Urine filter membrane photographed through a 4× microscope objective.
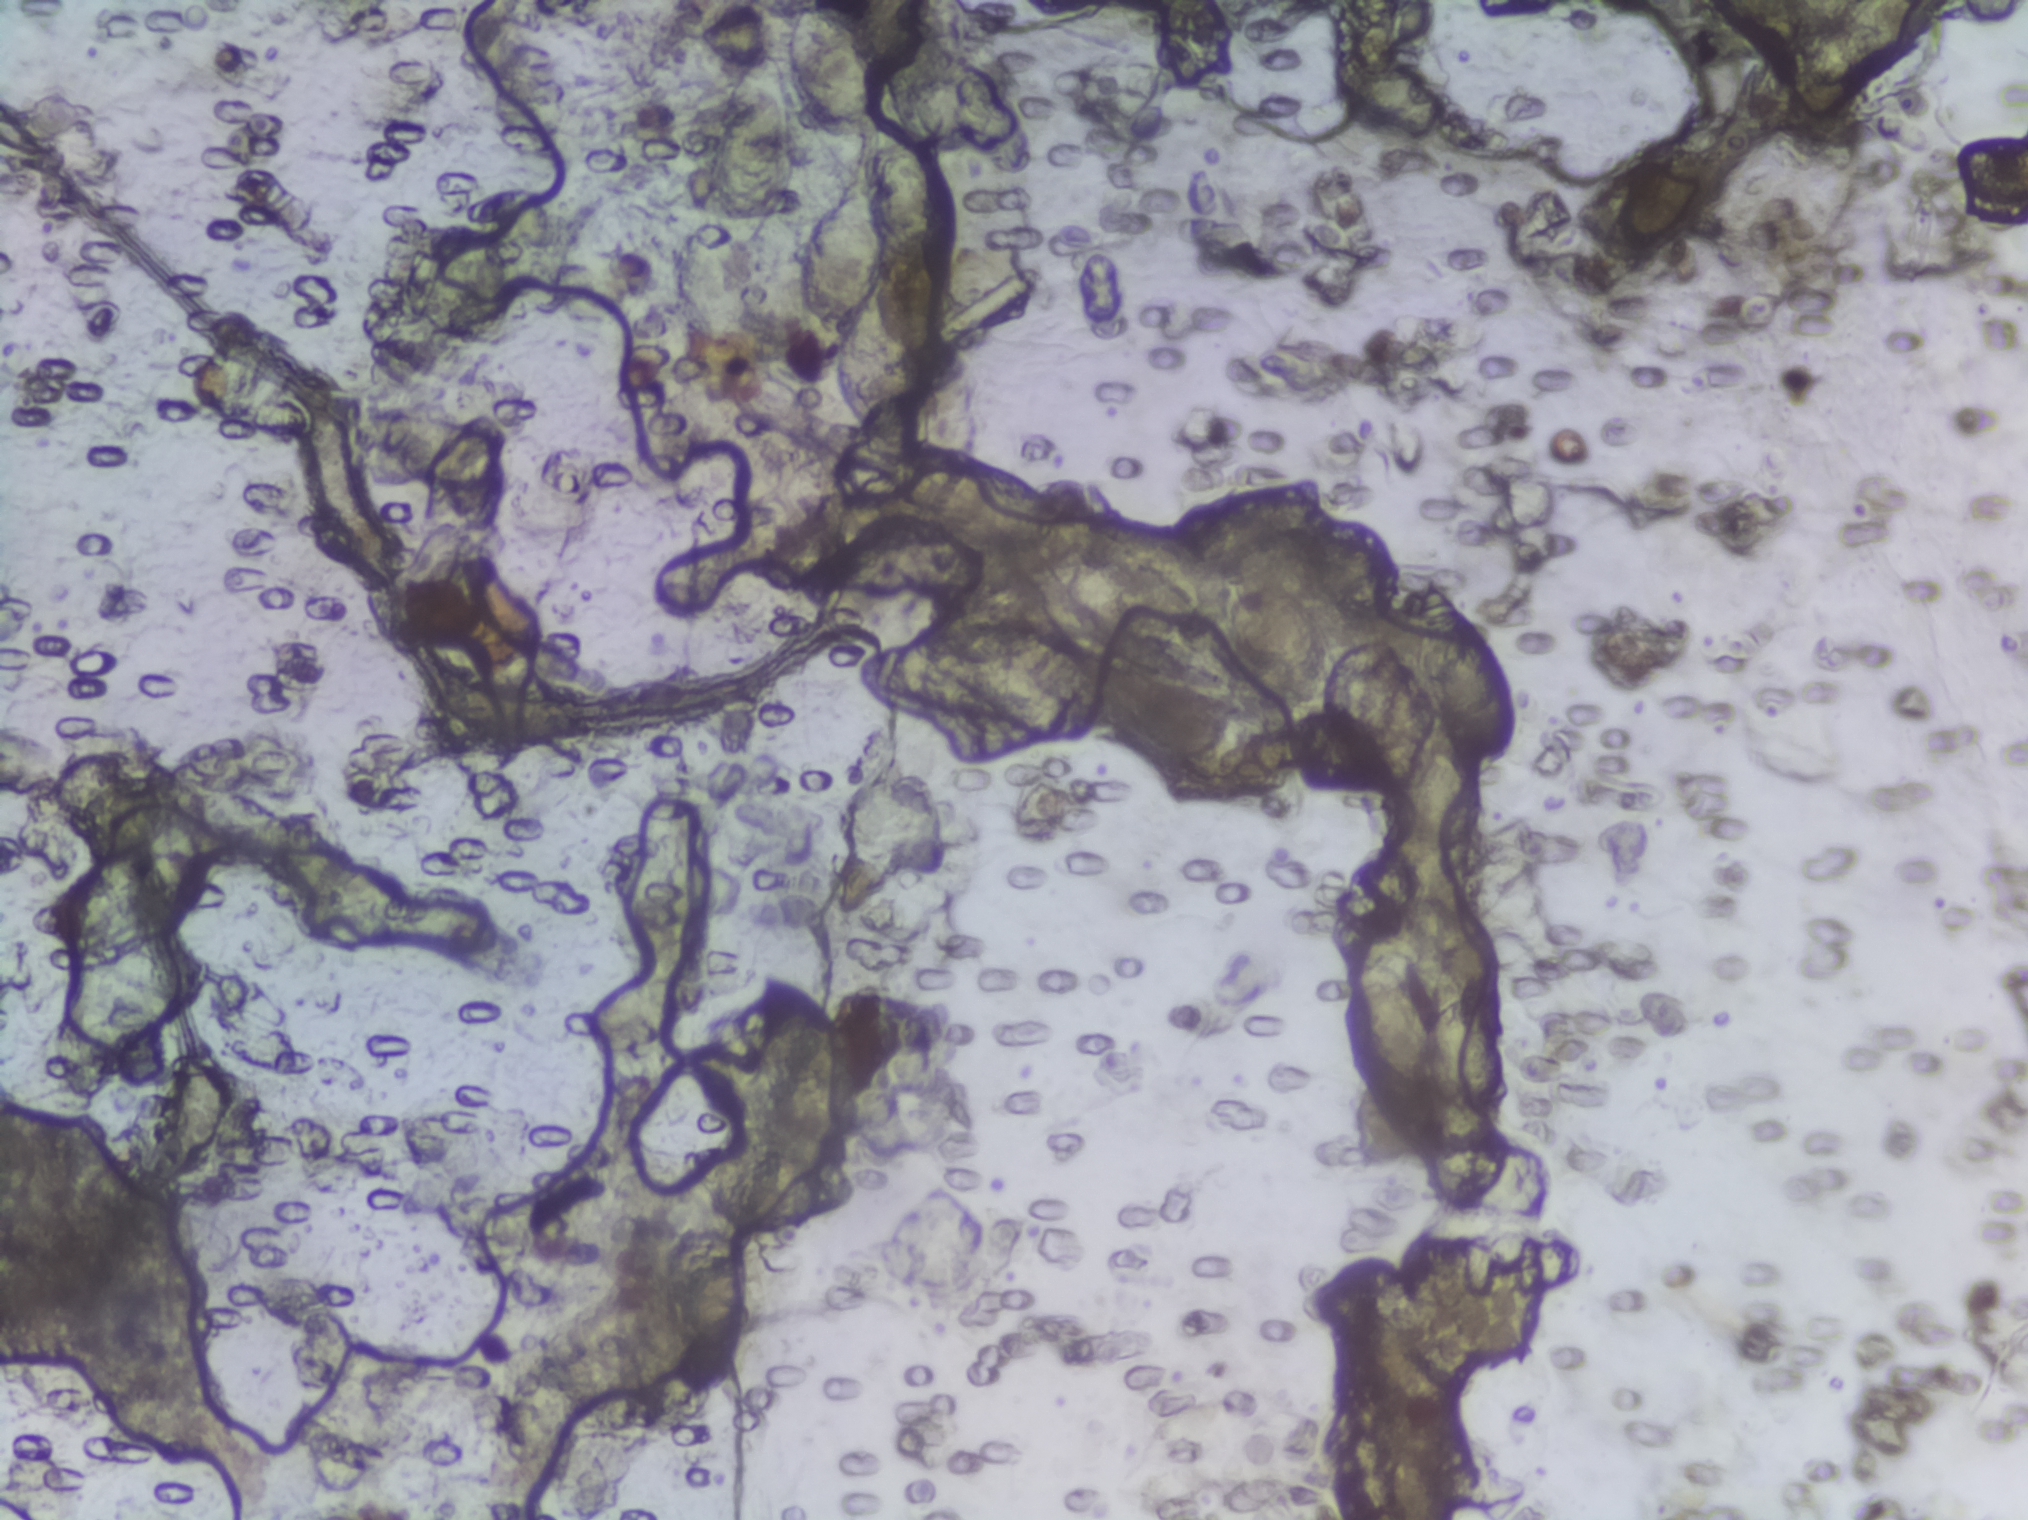
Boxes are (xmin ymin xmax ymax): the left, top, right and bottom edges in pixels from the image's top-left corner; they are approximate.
Schistosoma eggs, outlined areas: (xmin=710 ymin=51 xmax=796 ymax=248); (xmin=757 ymin=972 xmax=863 ymax=1146); (xmin=788 ymin=4 xmax=876 ymax=140); (xmin=799 ymin=172 xmax=916 ymax=436); (xmin=889 ymin=446 xmax=1059 ymax=554); (xmin=1213 ymin=553 xmax=1358 ymax=729); (xmin=1412 ymin=571 xmax=1517 ymax=772). About 3.1% of the image's pixels are marked (the marked pixels themselves, not the boxes around them). Eggs that touch can end up inside the same outlined area.